Urine filter membrane photographed through a 4× microscope objective. The field of view is about 1.5 mm × 1.1 mm.
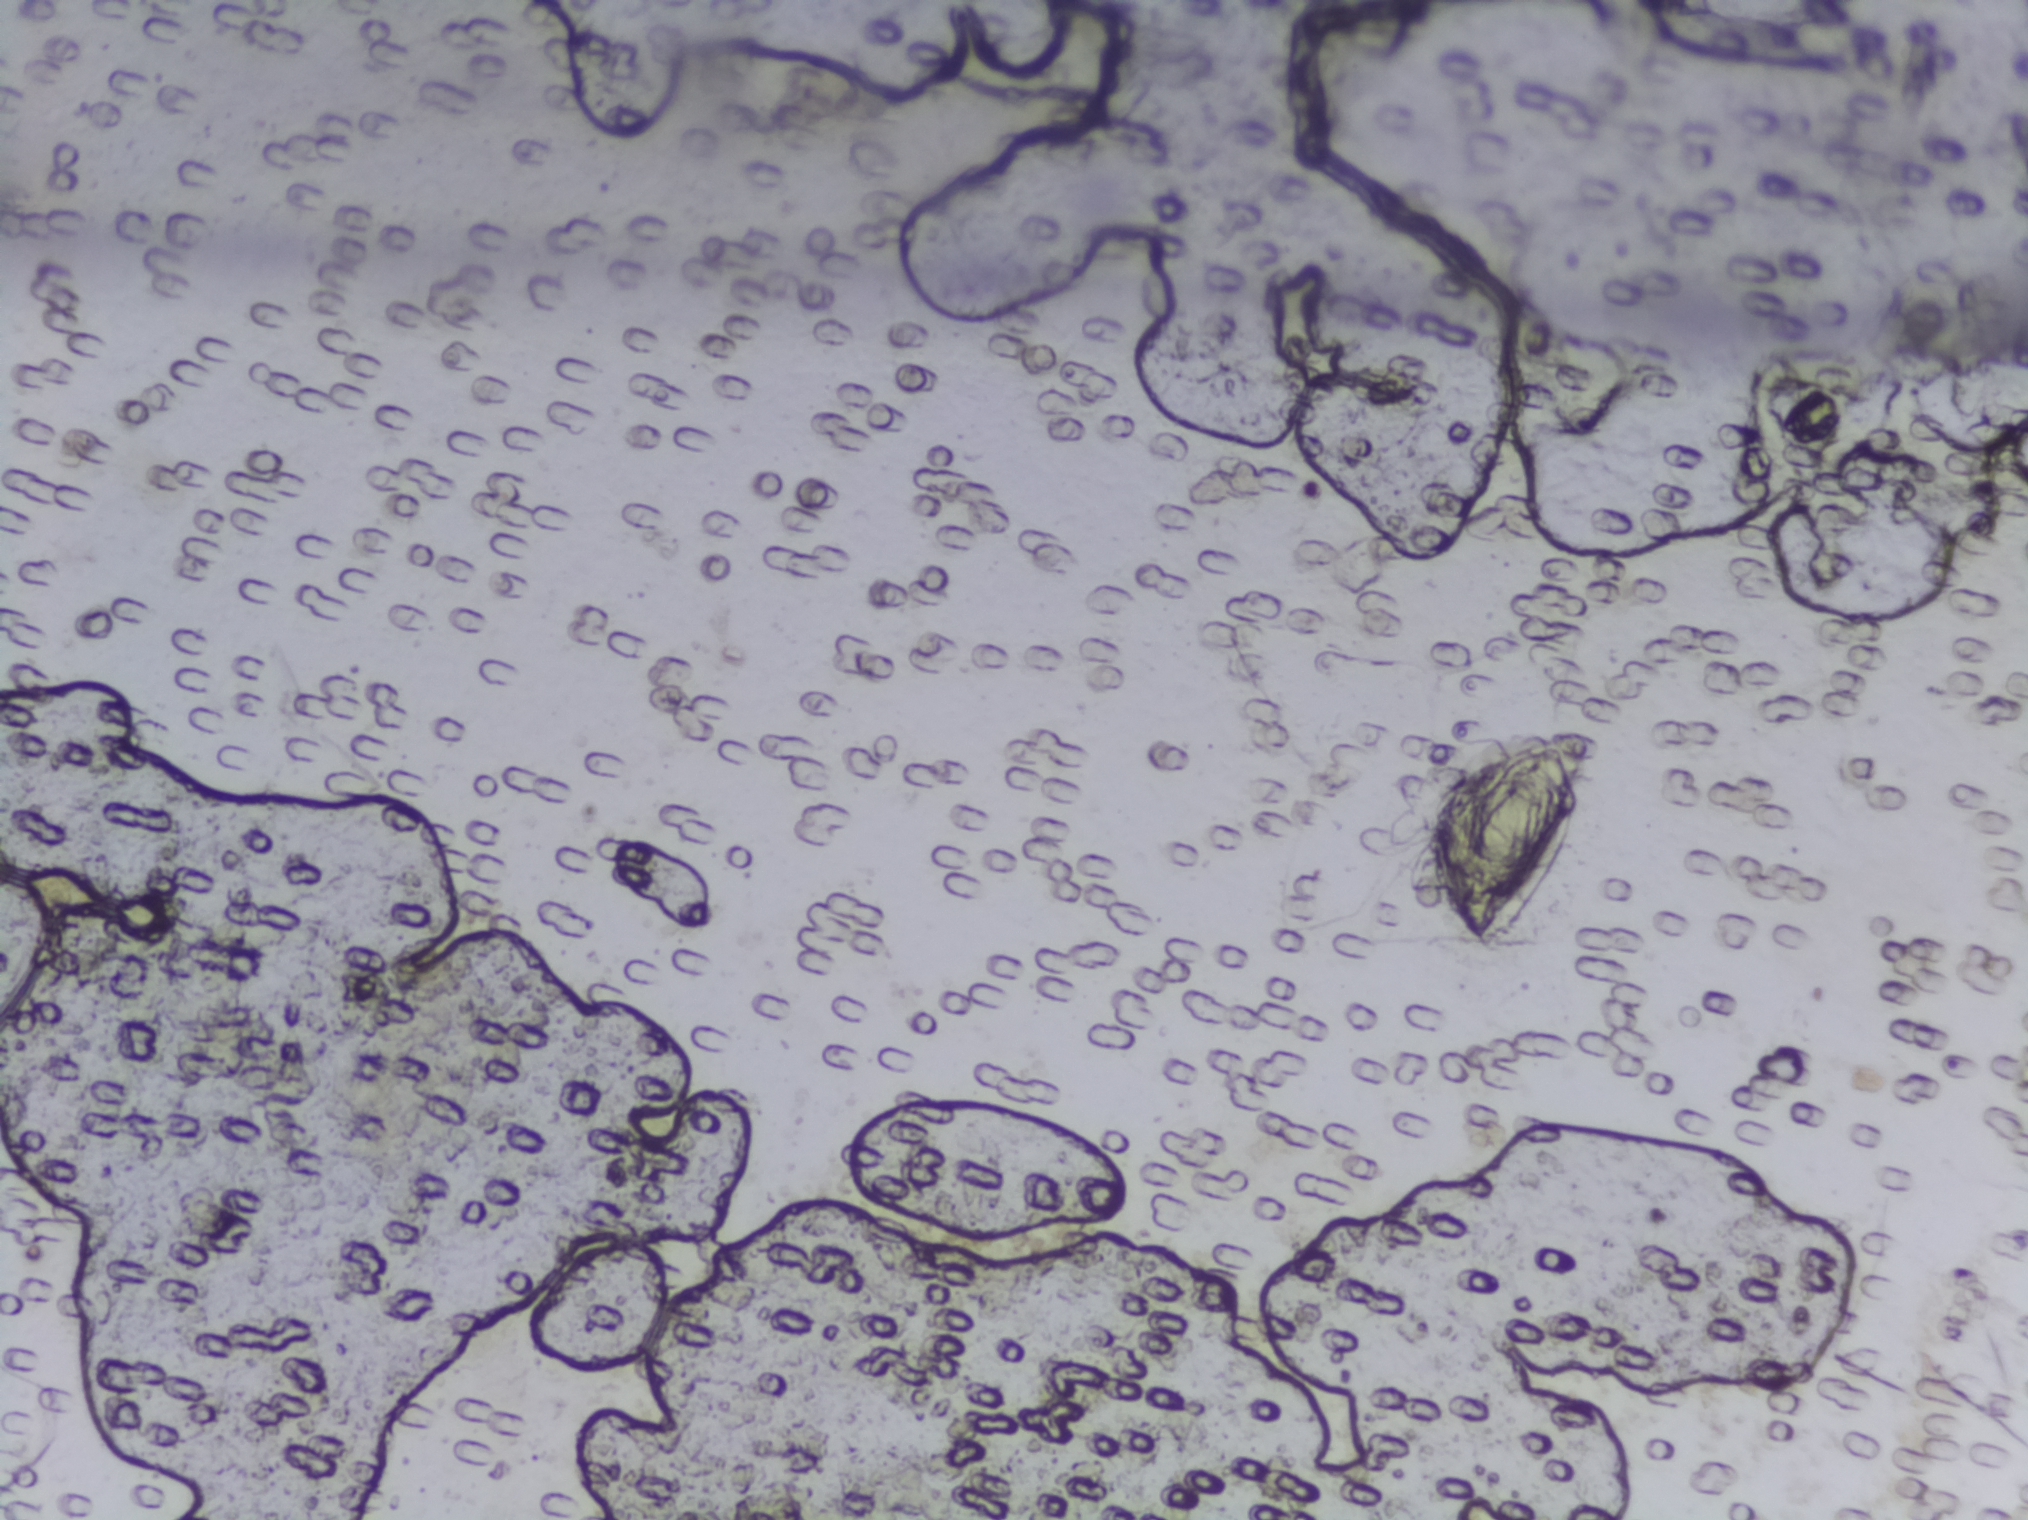
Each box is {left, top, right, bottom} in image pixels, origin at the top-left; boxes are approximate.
Areas outlined as Schistosoma eggs:
1. {1431, 731, 1583, 944}
A single outlined area may contain several eggs.